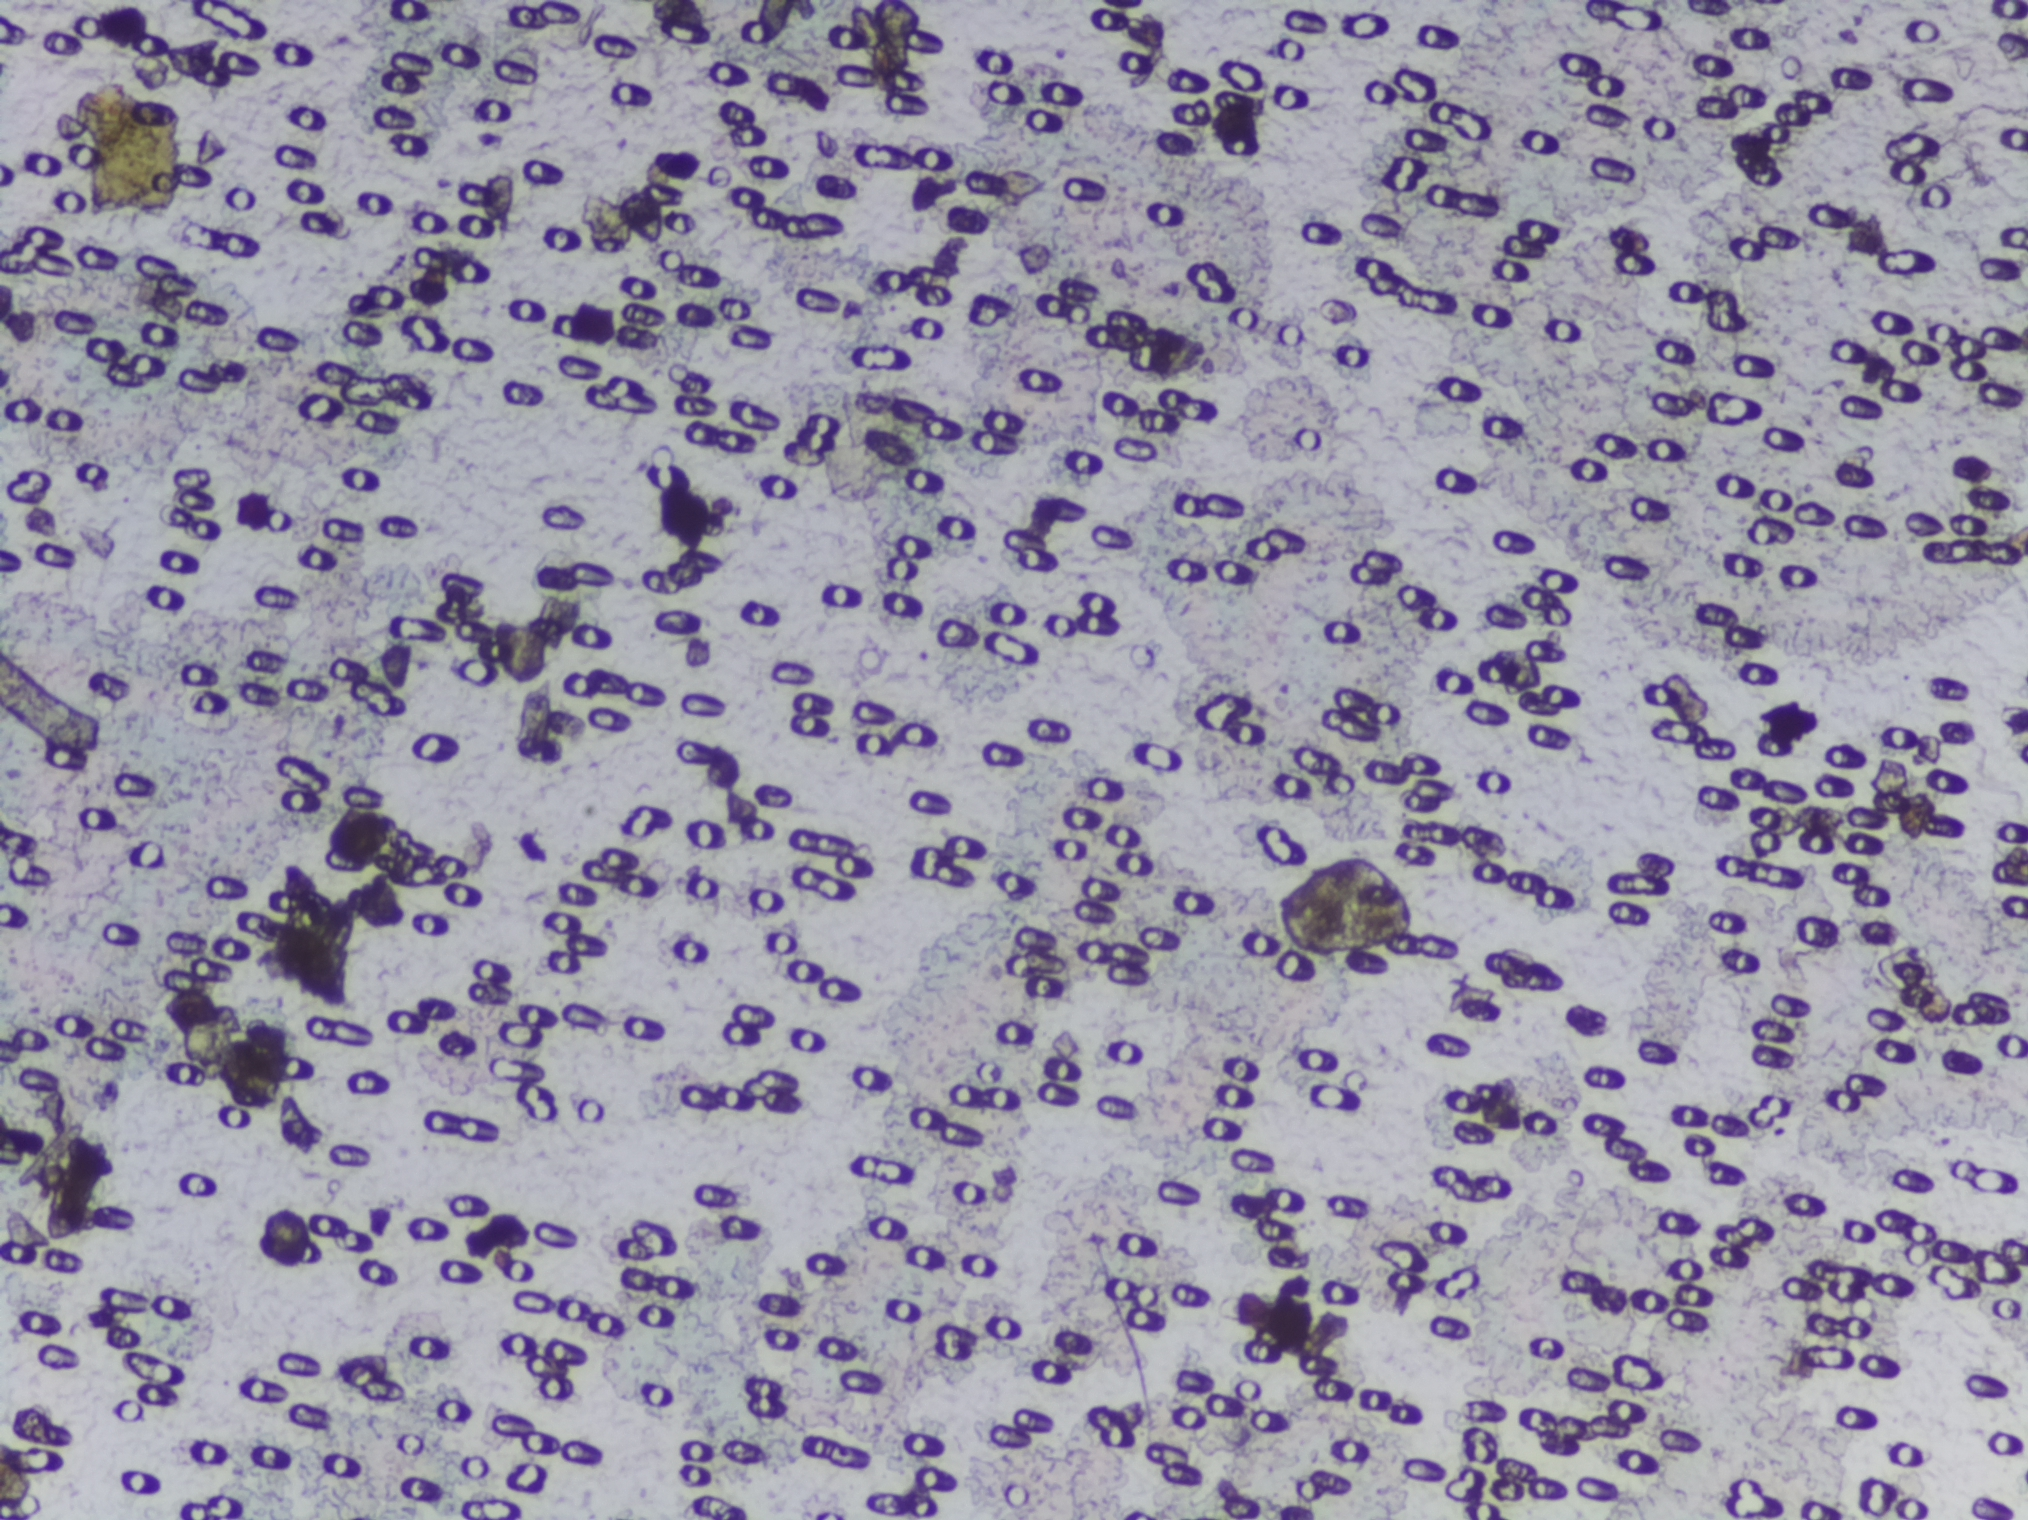
Urine filter membrane photographed through a 4× microscope objective. The image covers about 1.5 × 1.1 mm of the membrane.
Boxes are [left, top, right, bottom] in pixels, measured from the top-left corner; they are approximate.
Schistosoma eggs: none outlined.